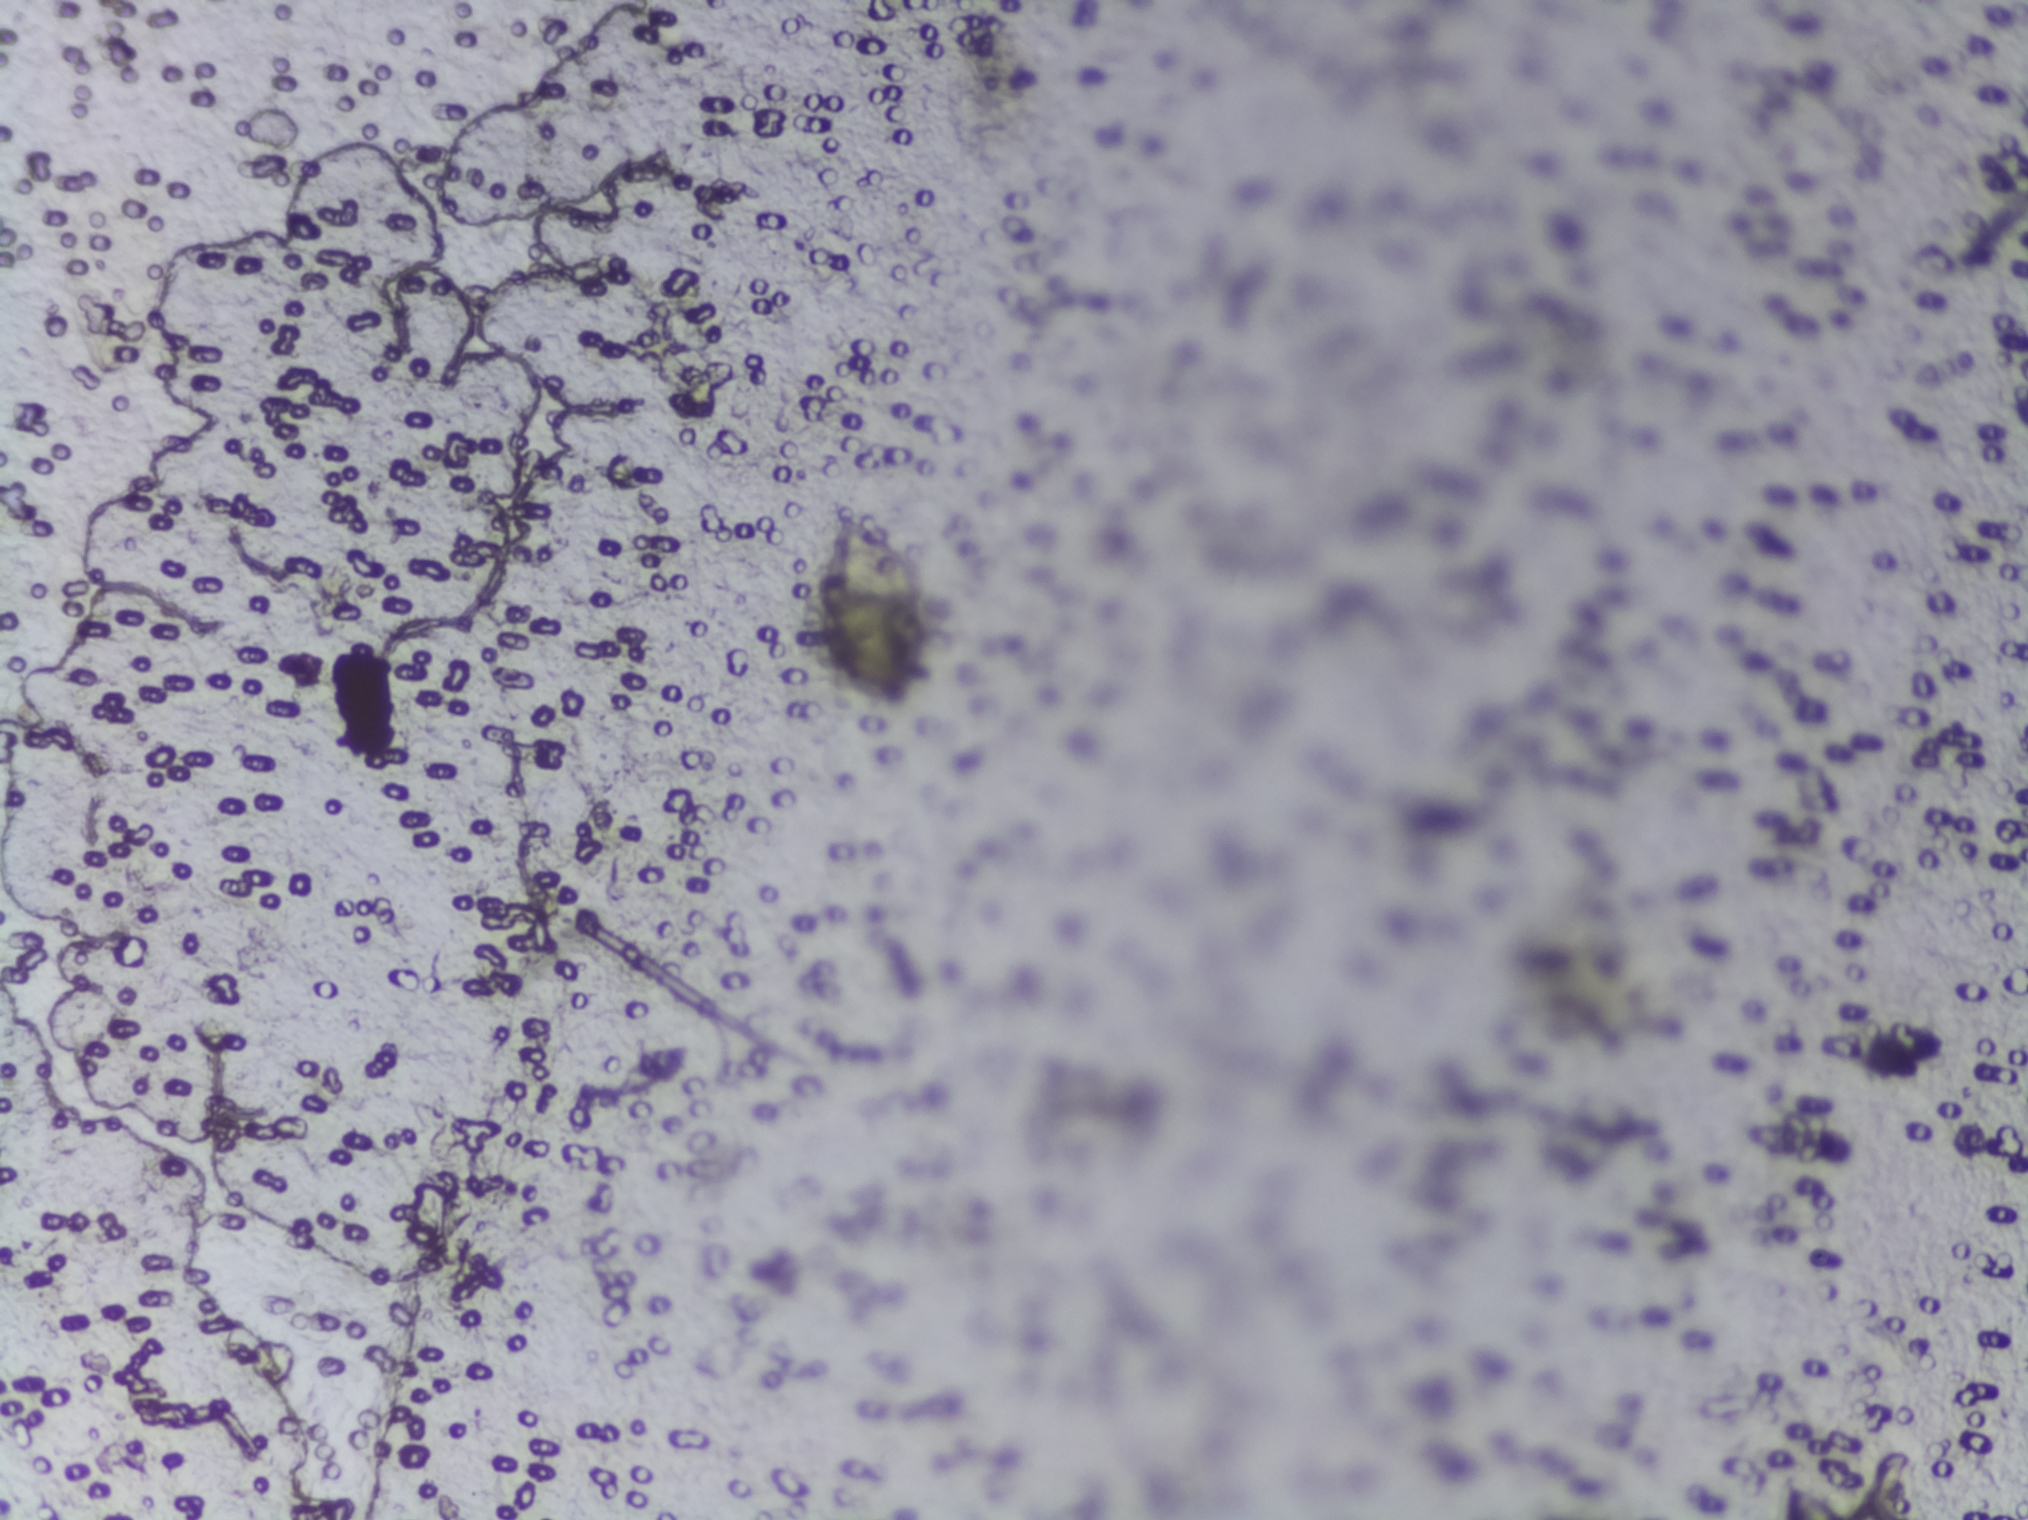
Microscope photograph (4× objective) of a membrane that a urine sample was filtered through.
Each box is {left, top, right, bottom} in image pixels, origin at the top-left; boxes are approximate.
Findings: one area outlined as Schistosoma eggs. Location: {808, 502, 934, 711}. About 0.7% of the image's pixels are marked (the marked pixels themselves, not the box around them). A single outlined area may contain several eggs. A marked egg may occasionally be S. mansoni rather than S. haematobium.